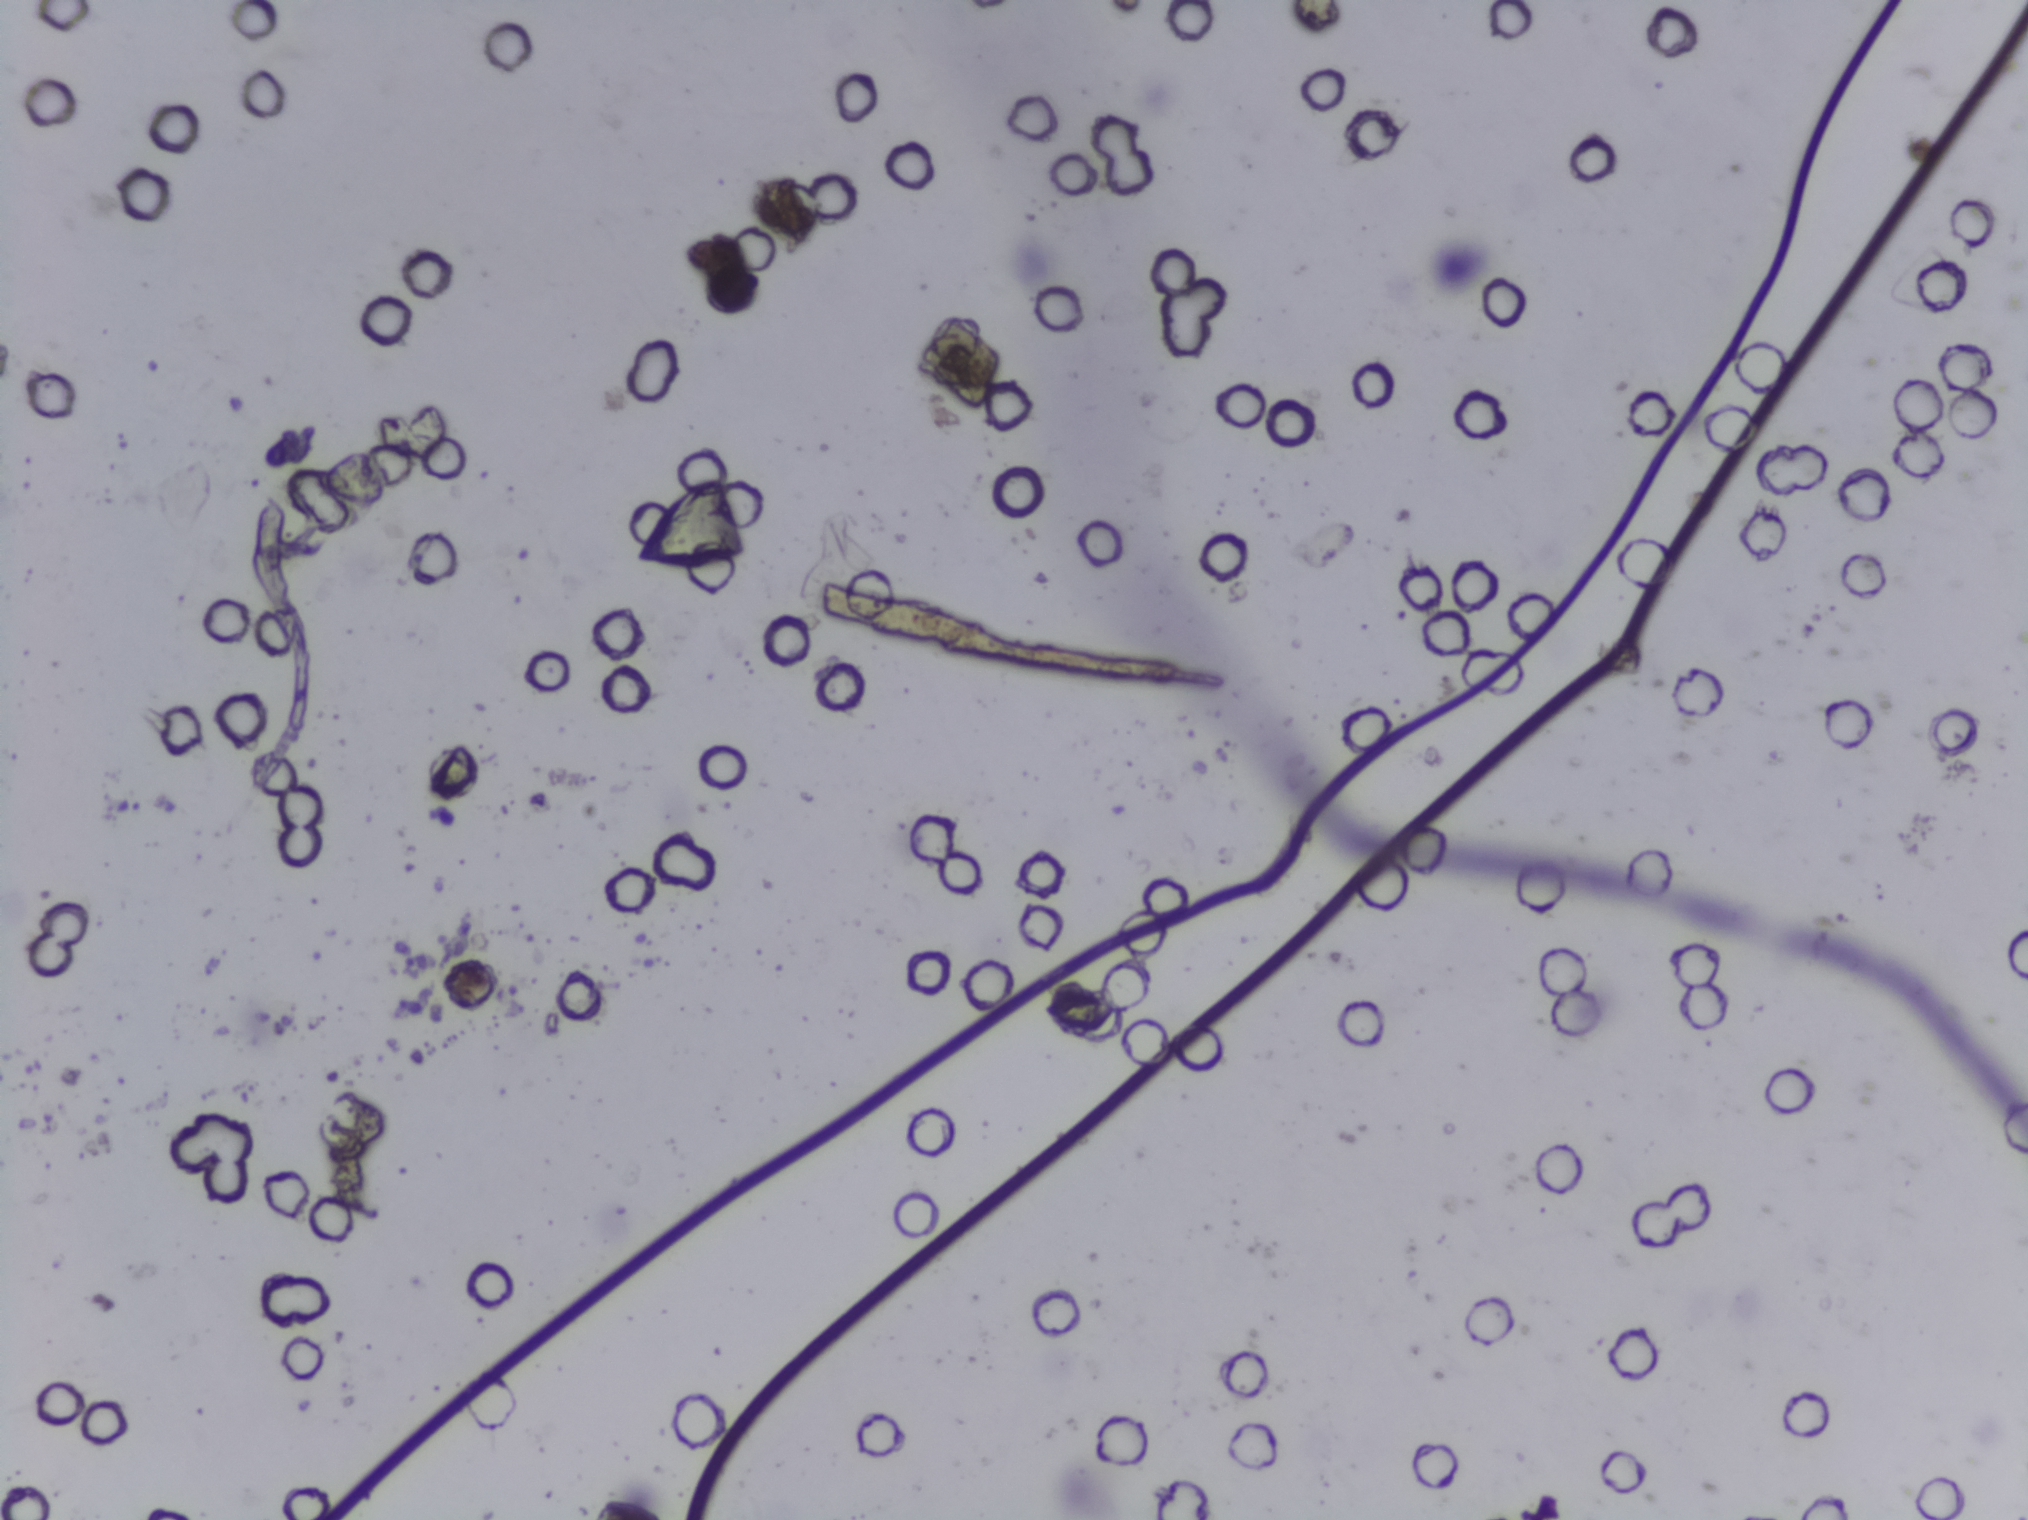
Photograph from an automated digital microscope: urine filter membrane, 4× objective.
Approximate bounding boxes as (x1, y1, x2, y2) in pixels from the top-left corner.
No area of this image was outlined as a Schistosoma egg.